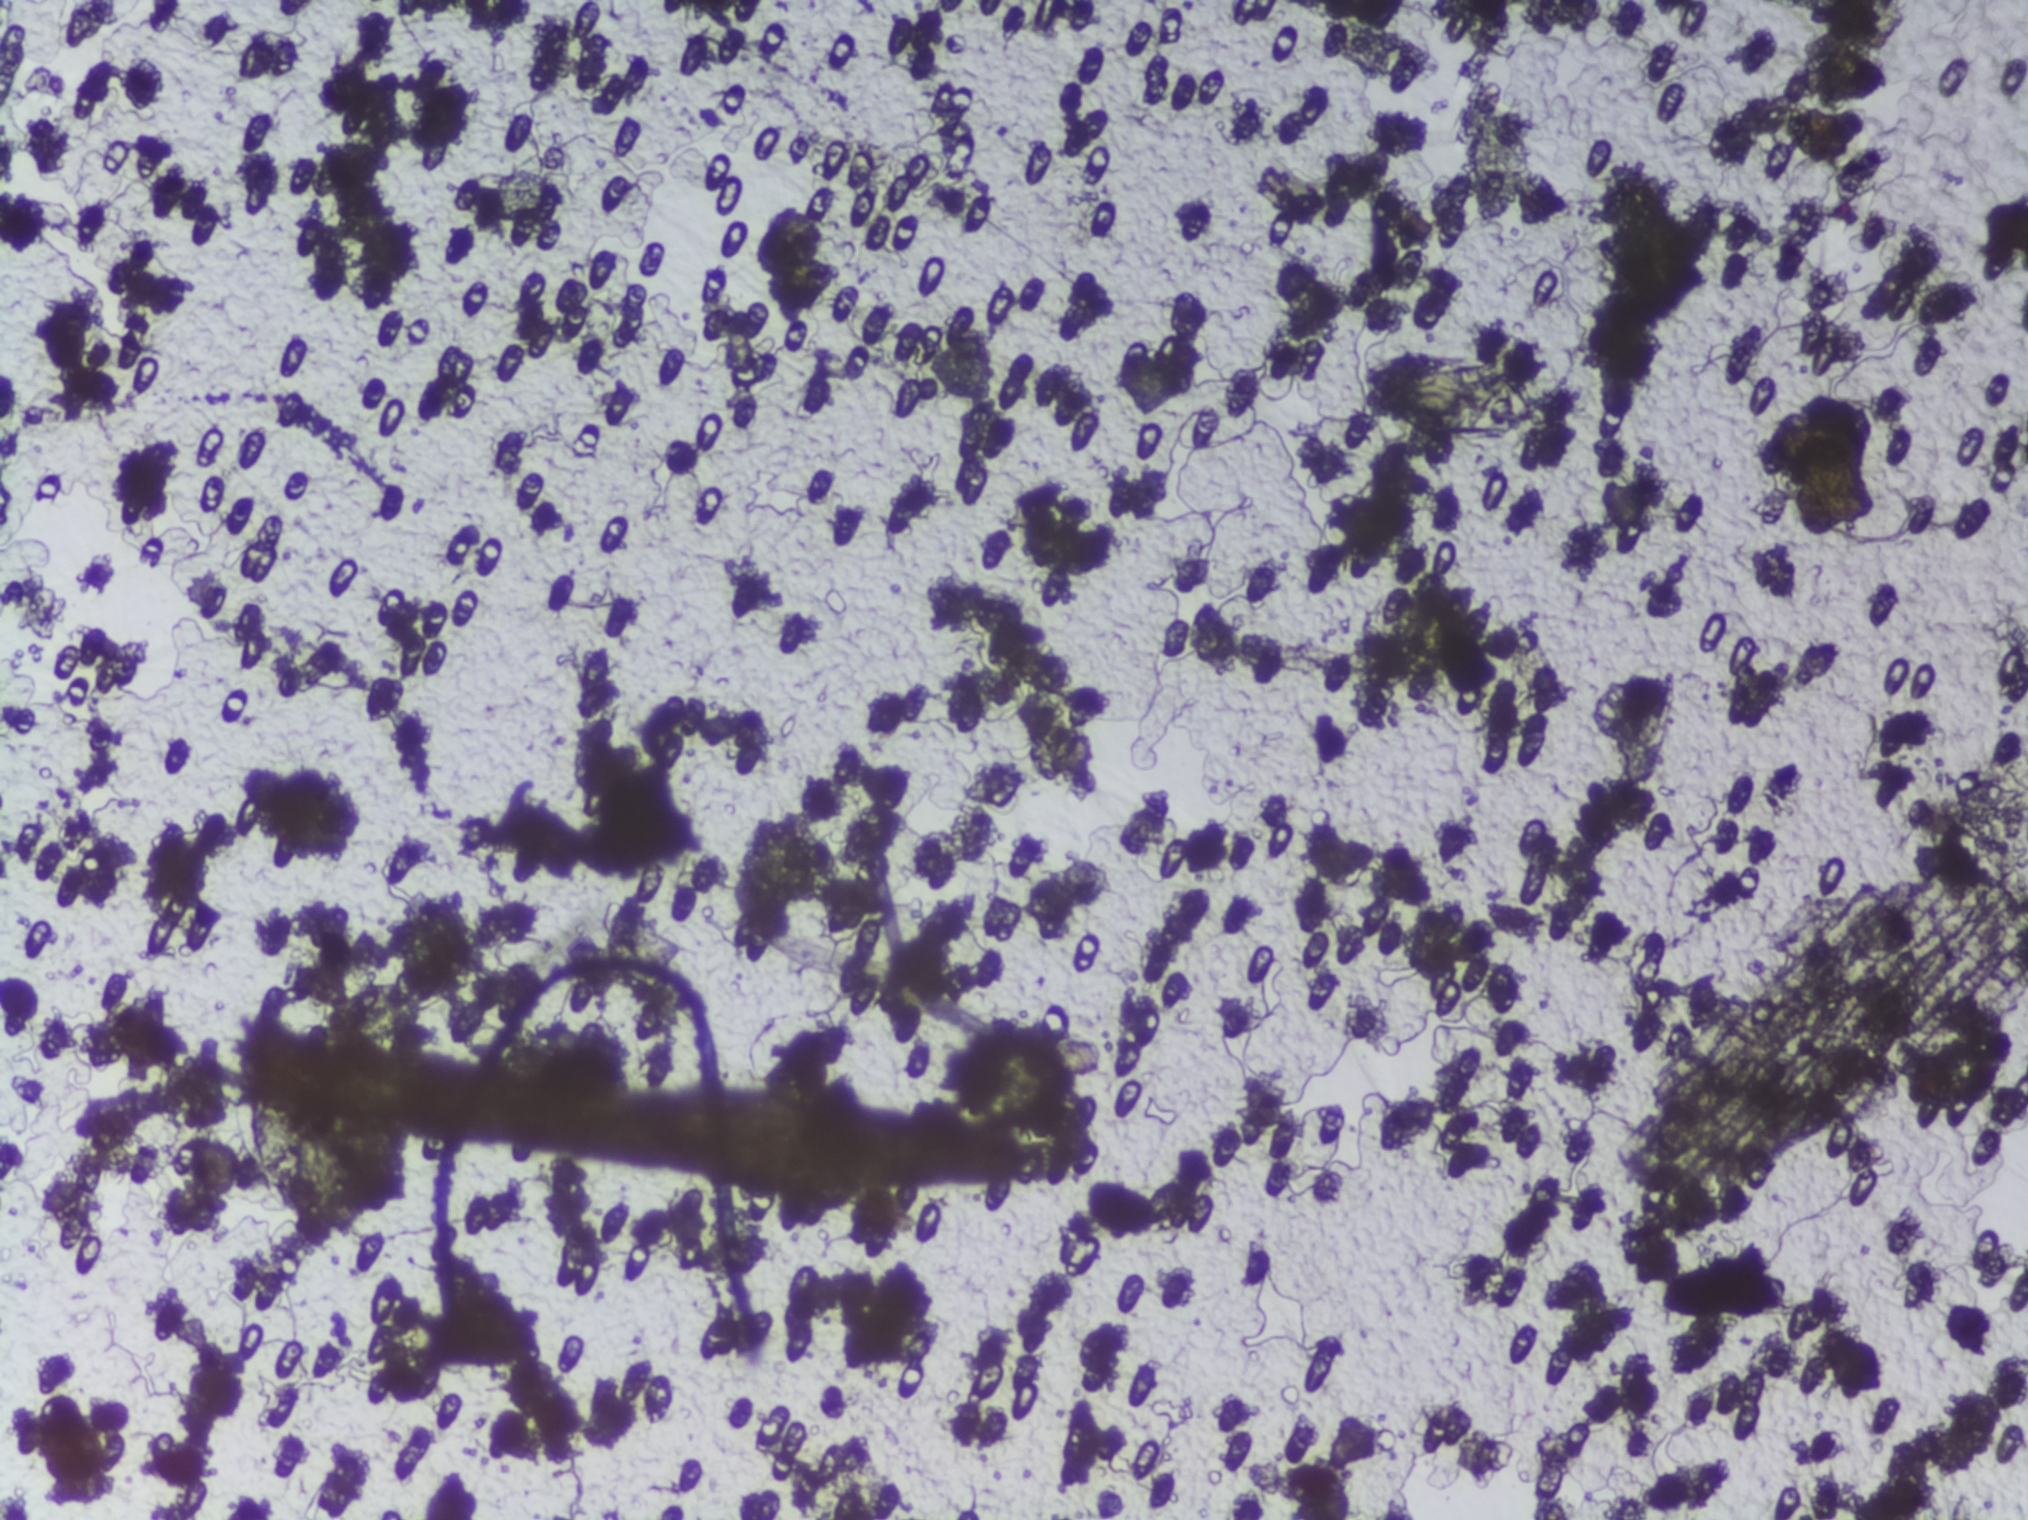
Urine filter membrane photographed through a 4× microscope objective. Field of view: about 1.5 mm wide and 1.1 mm high.
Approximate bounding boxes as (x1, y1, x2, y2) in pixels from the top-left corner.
Schistosoma eggs are outlined in one area of this image: (1352, 358, 1545, 441). Eggs that touch can end up inside the same outlined area. A marked egg may occasionally be S. mansoni rather than S. haematobium.